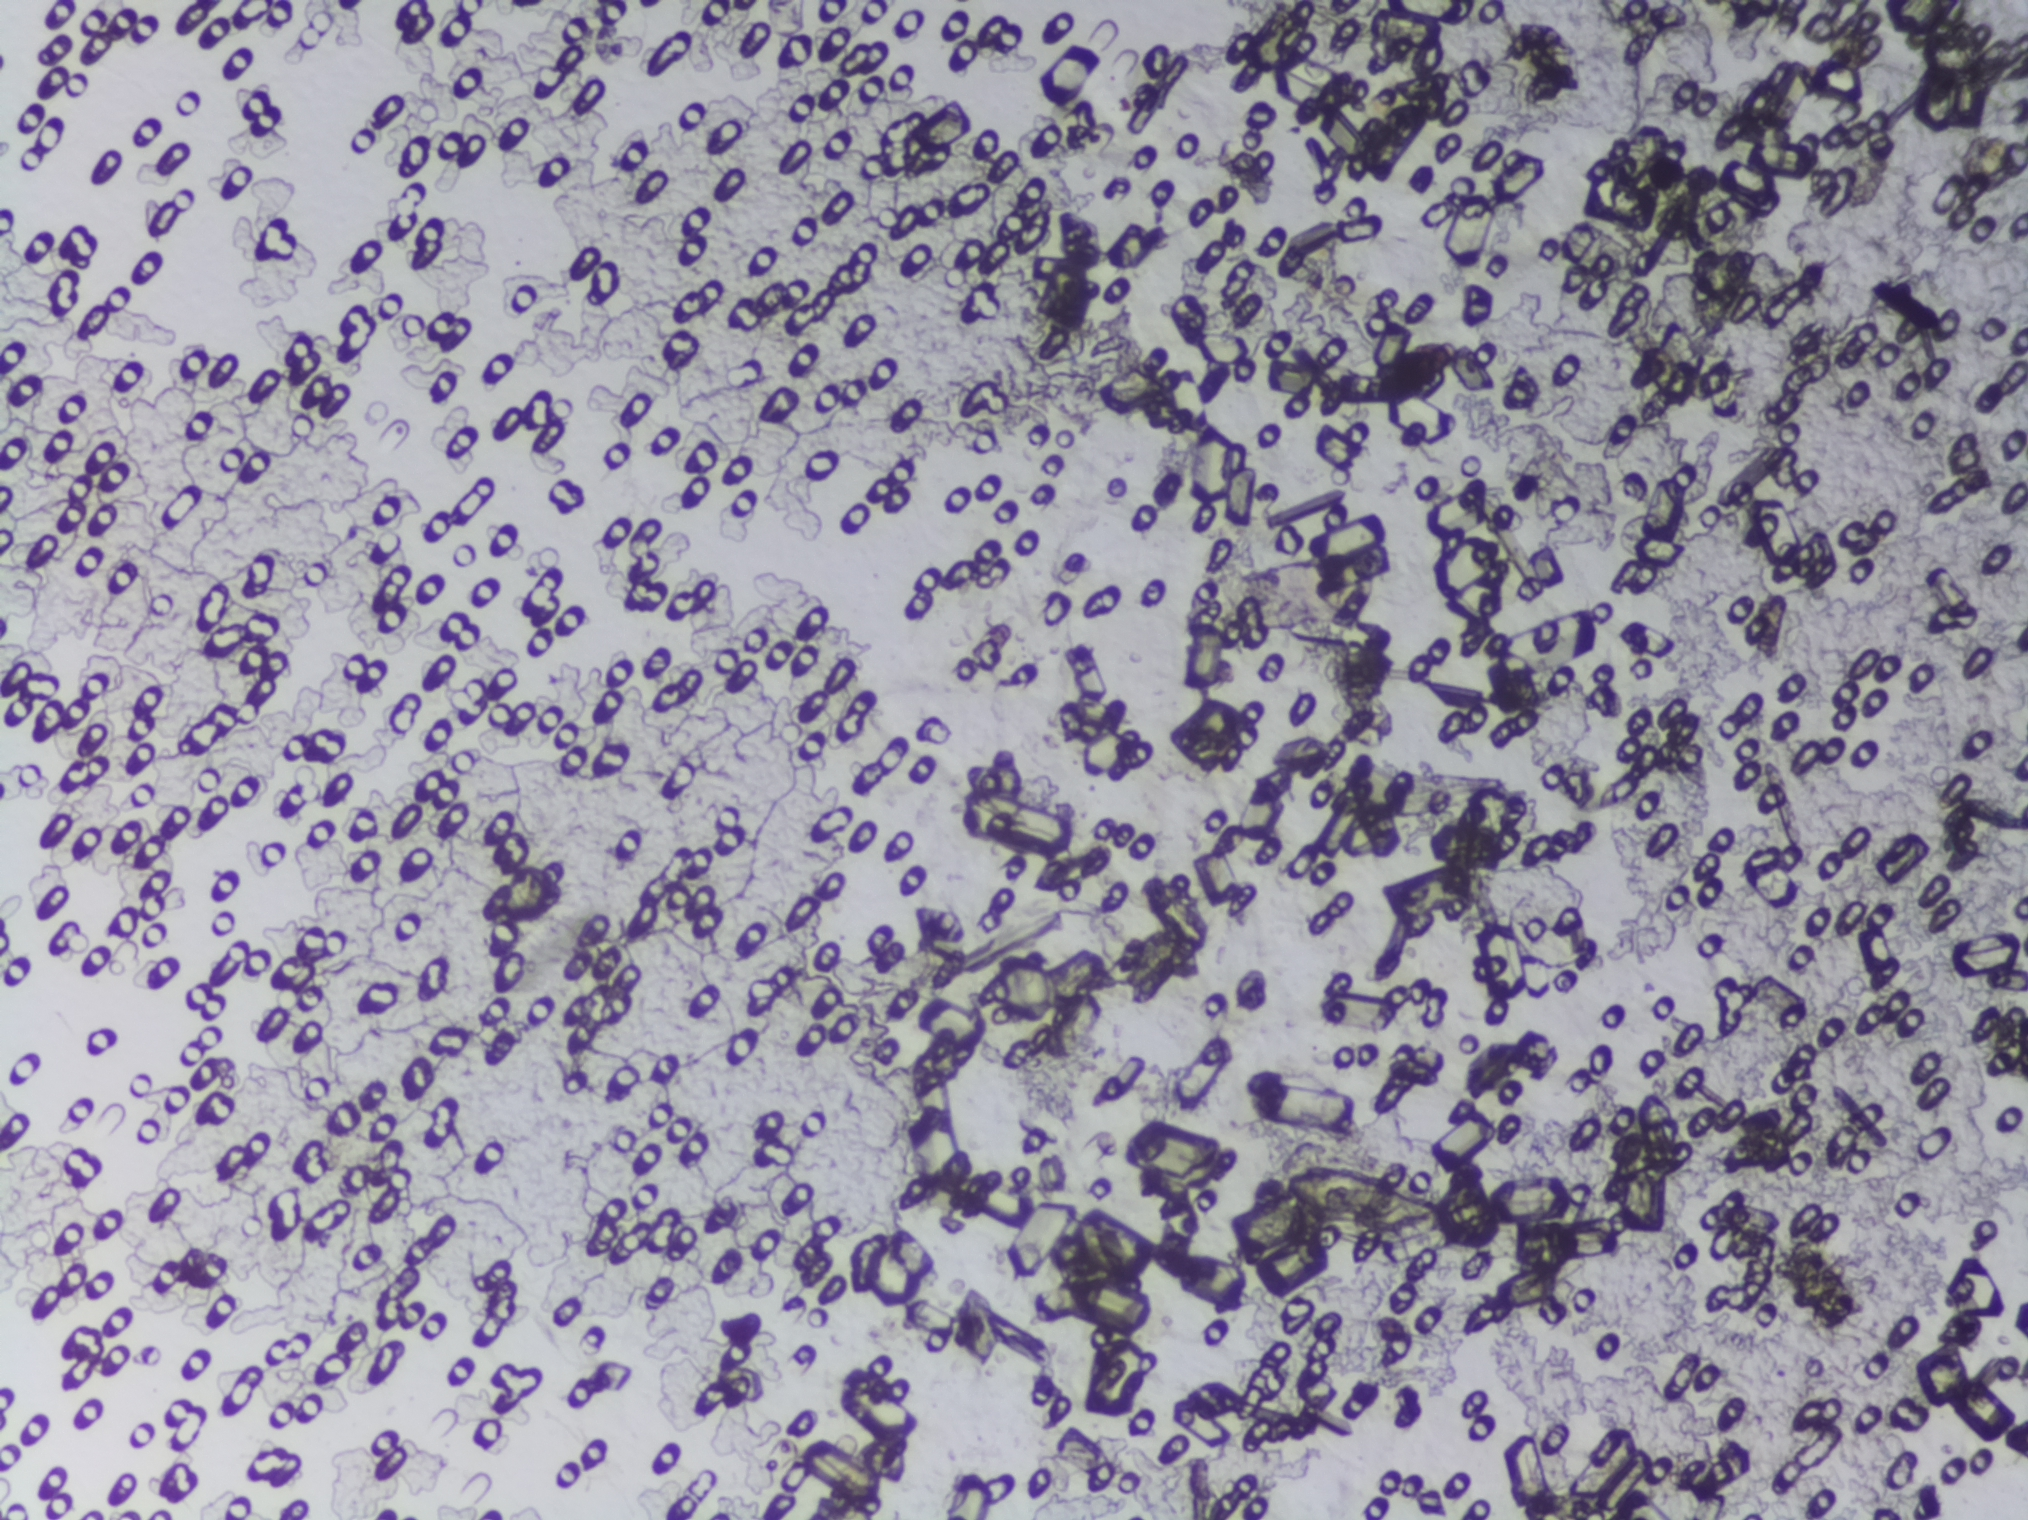
Microscope photograph (4× objective) of a membrane that a urine sample was filtered through. The image covers about 1.5 × 1.1 mm of the membrane.
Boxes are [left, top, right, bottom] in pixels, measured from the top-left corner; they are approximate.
Outlined Schistosoma egg areas:
1. [1271, 1161, 1461, 1258]
Eggs that touch can end up inside the same outlined area.